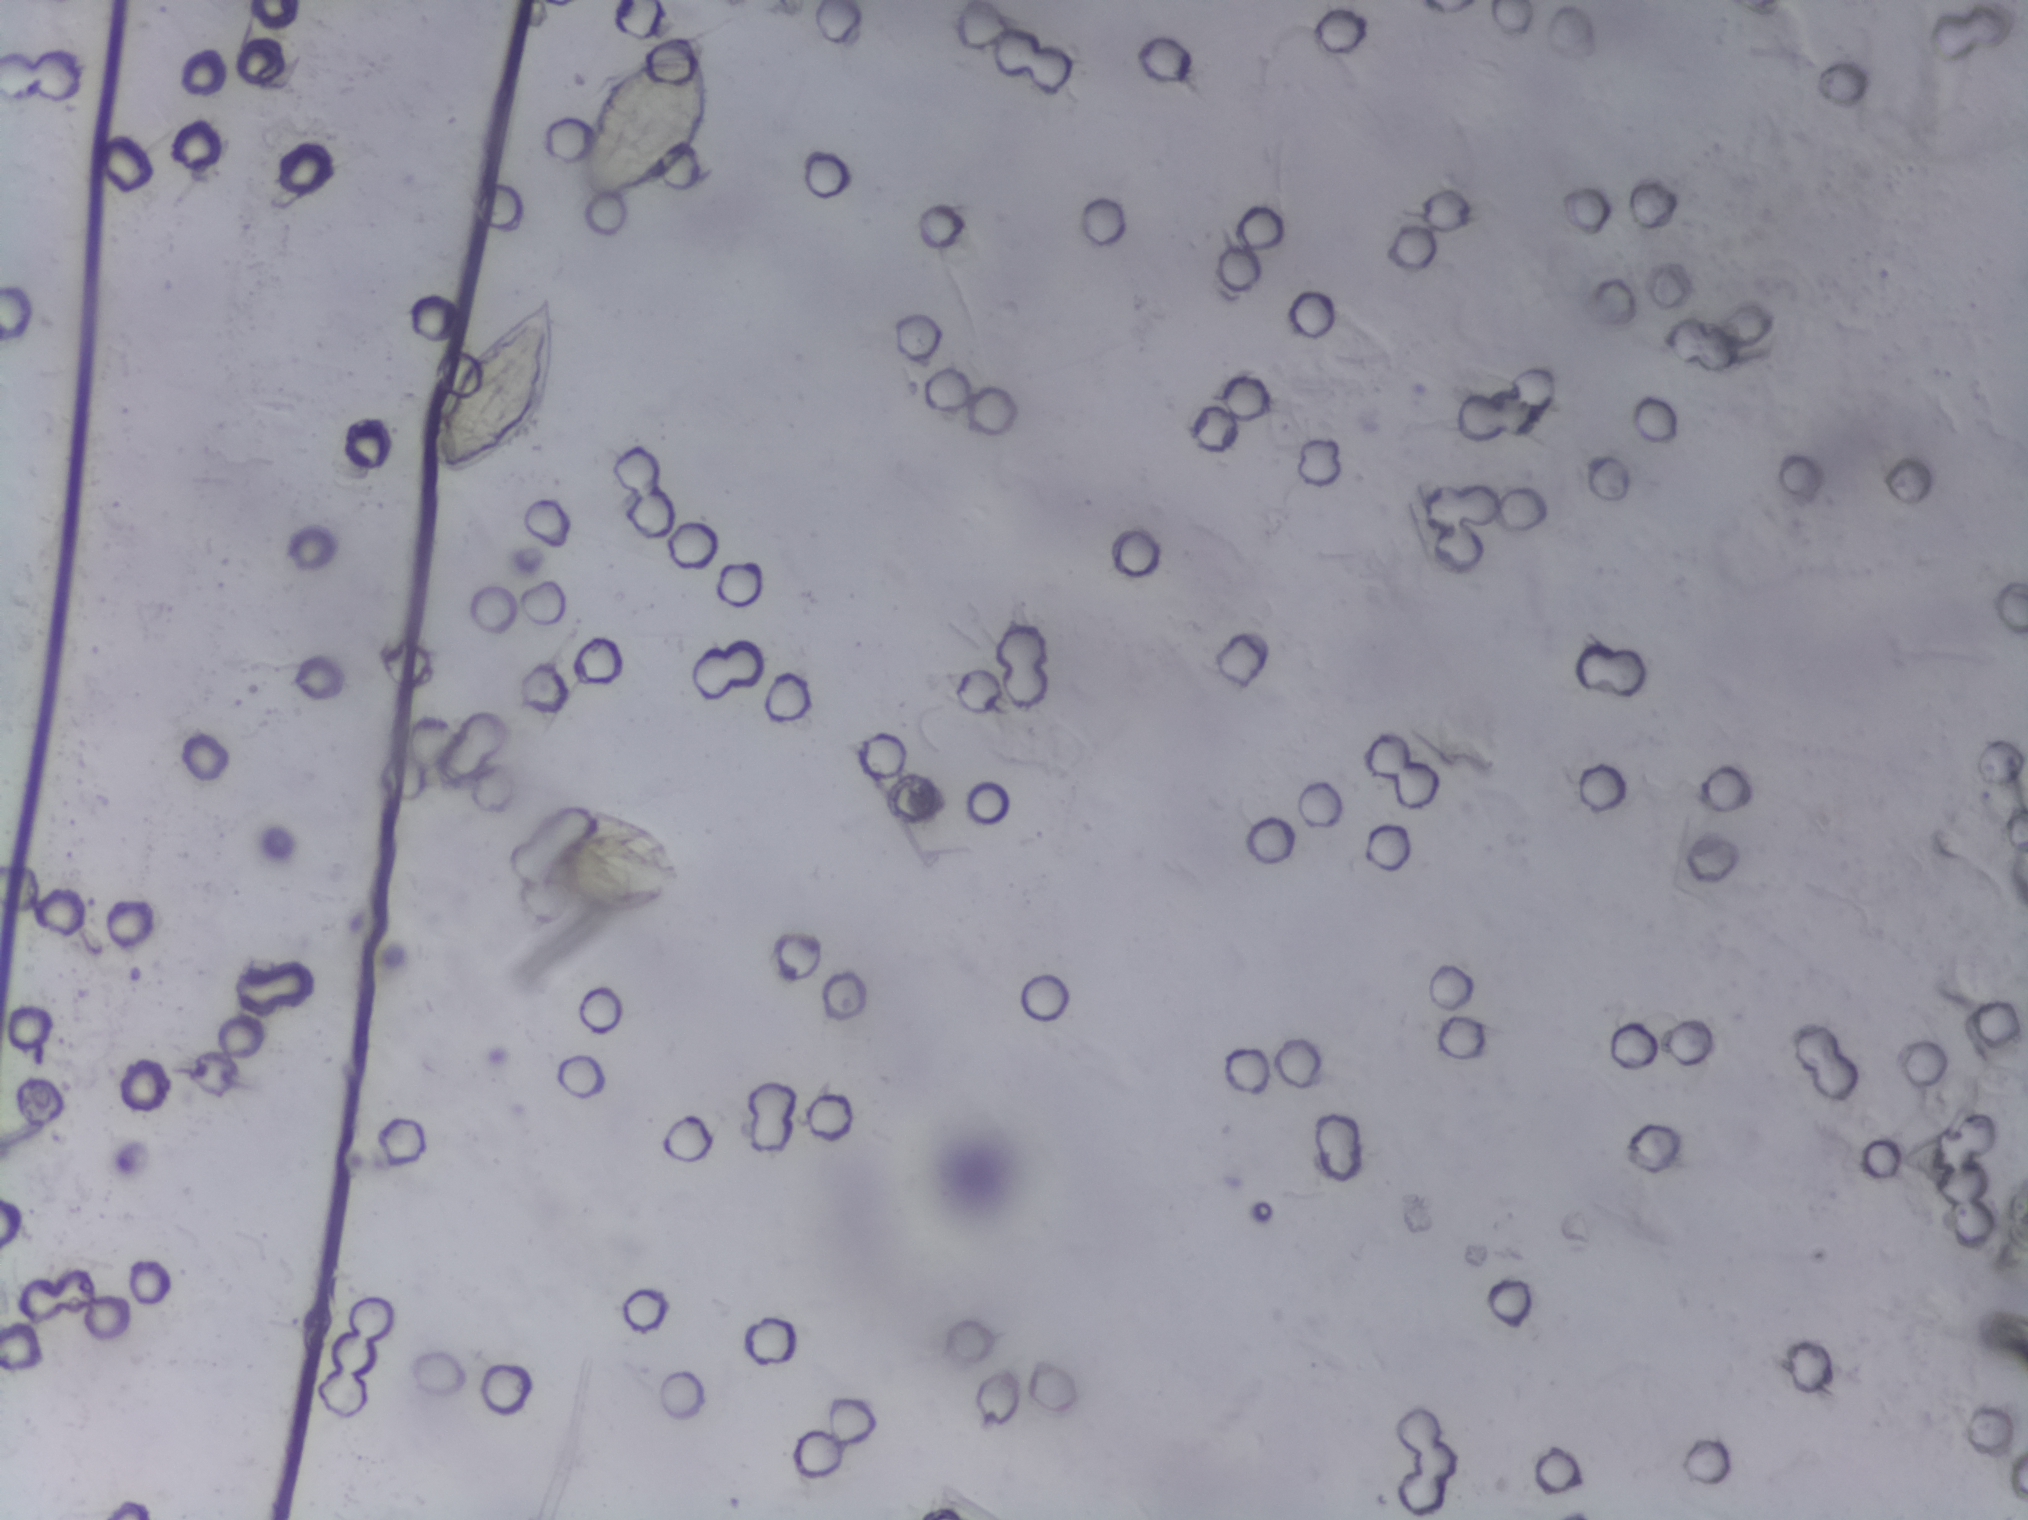
Photomicrograph of a urine filtration membrane, 4× objective. Field of view: about 1.5 mm wide and 1.1 mm high.
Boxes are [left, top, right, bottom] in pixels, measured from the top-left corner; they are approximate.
Areas outlined as Schistosoma eggs: [432, 287, 561, 472]; [562, 23, 719, 216]. A single outlined area may contain several eggs. A marked egg may occasionally be S. mansoni rather than S. haematobium.